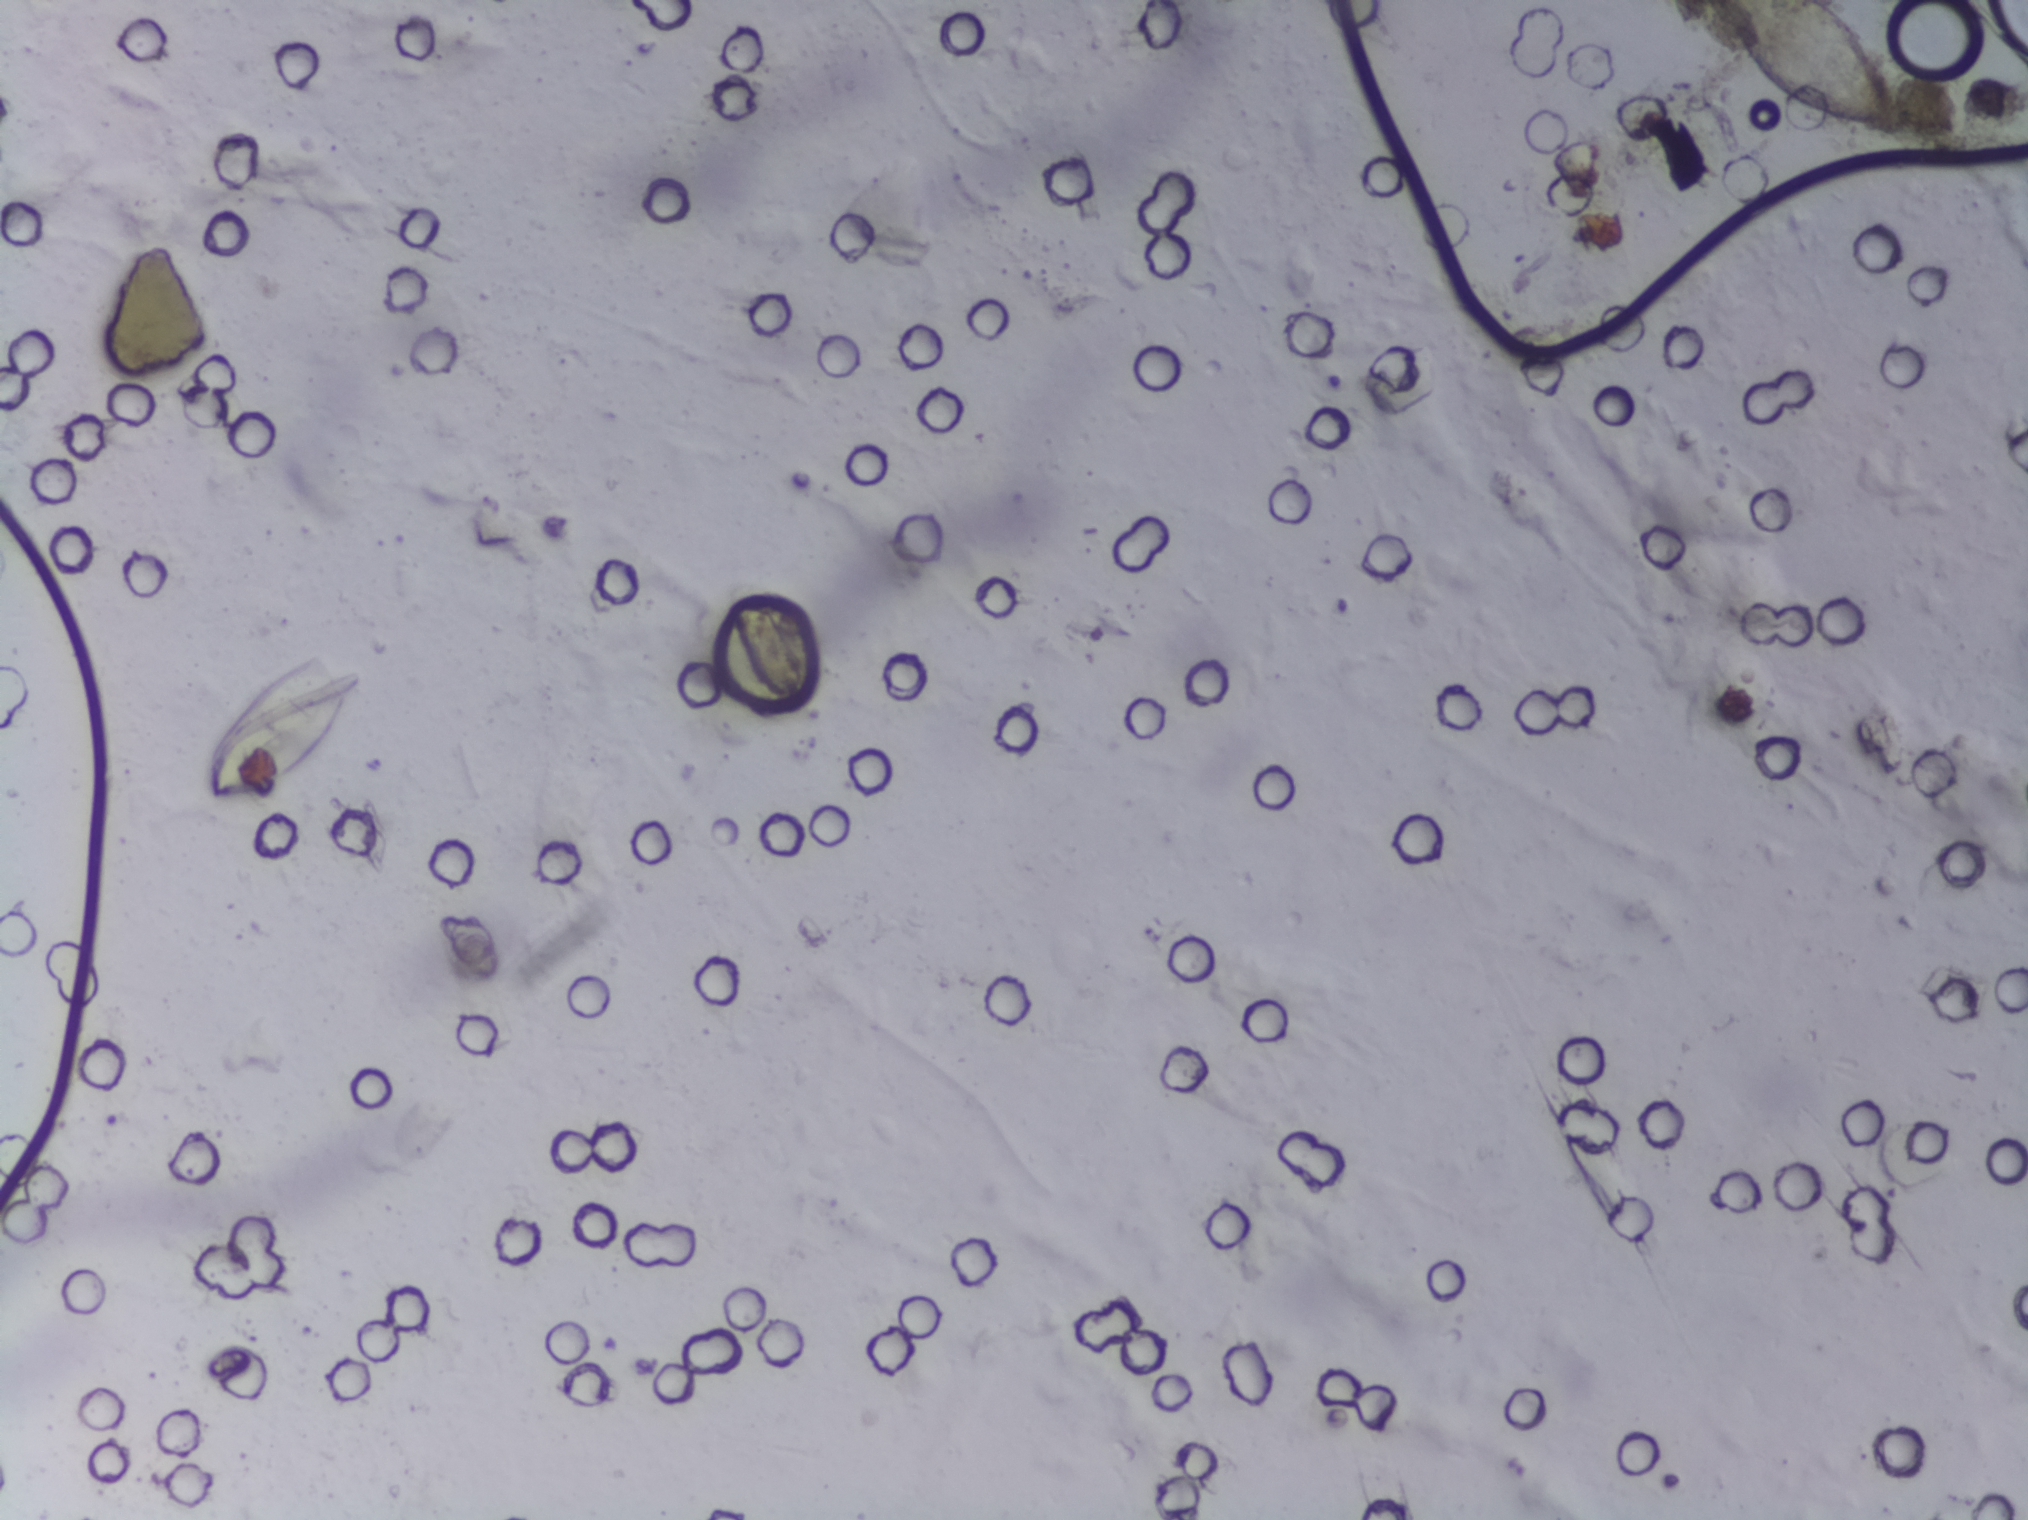
One field of view of a urine filter membrane, 4× objective, 2028 × 1520 pixels.
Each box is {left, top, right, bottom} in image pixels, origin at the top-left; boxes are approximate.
Schistosoma eggs are outlined in two areas of this image, listed from left to right: {204, 656, 358, 810} and {1696, 0, 1909, 137} (reaching the top edge of the frame). Eggs that touch can end up inside the same outlined area.